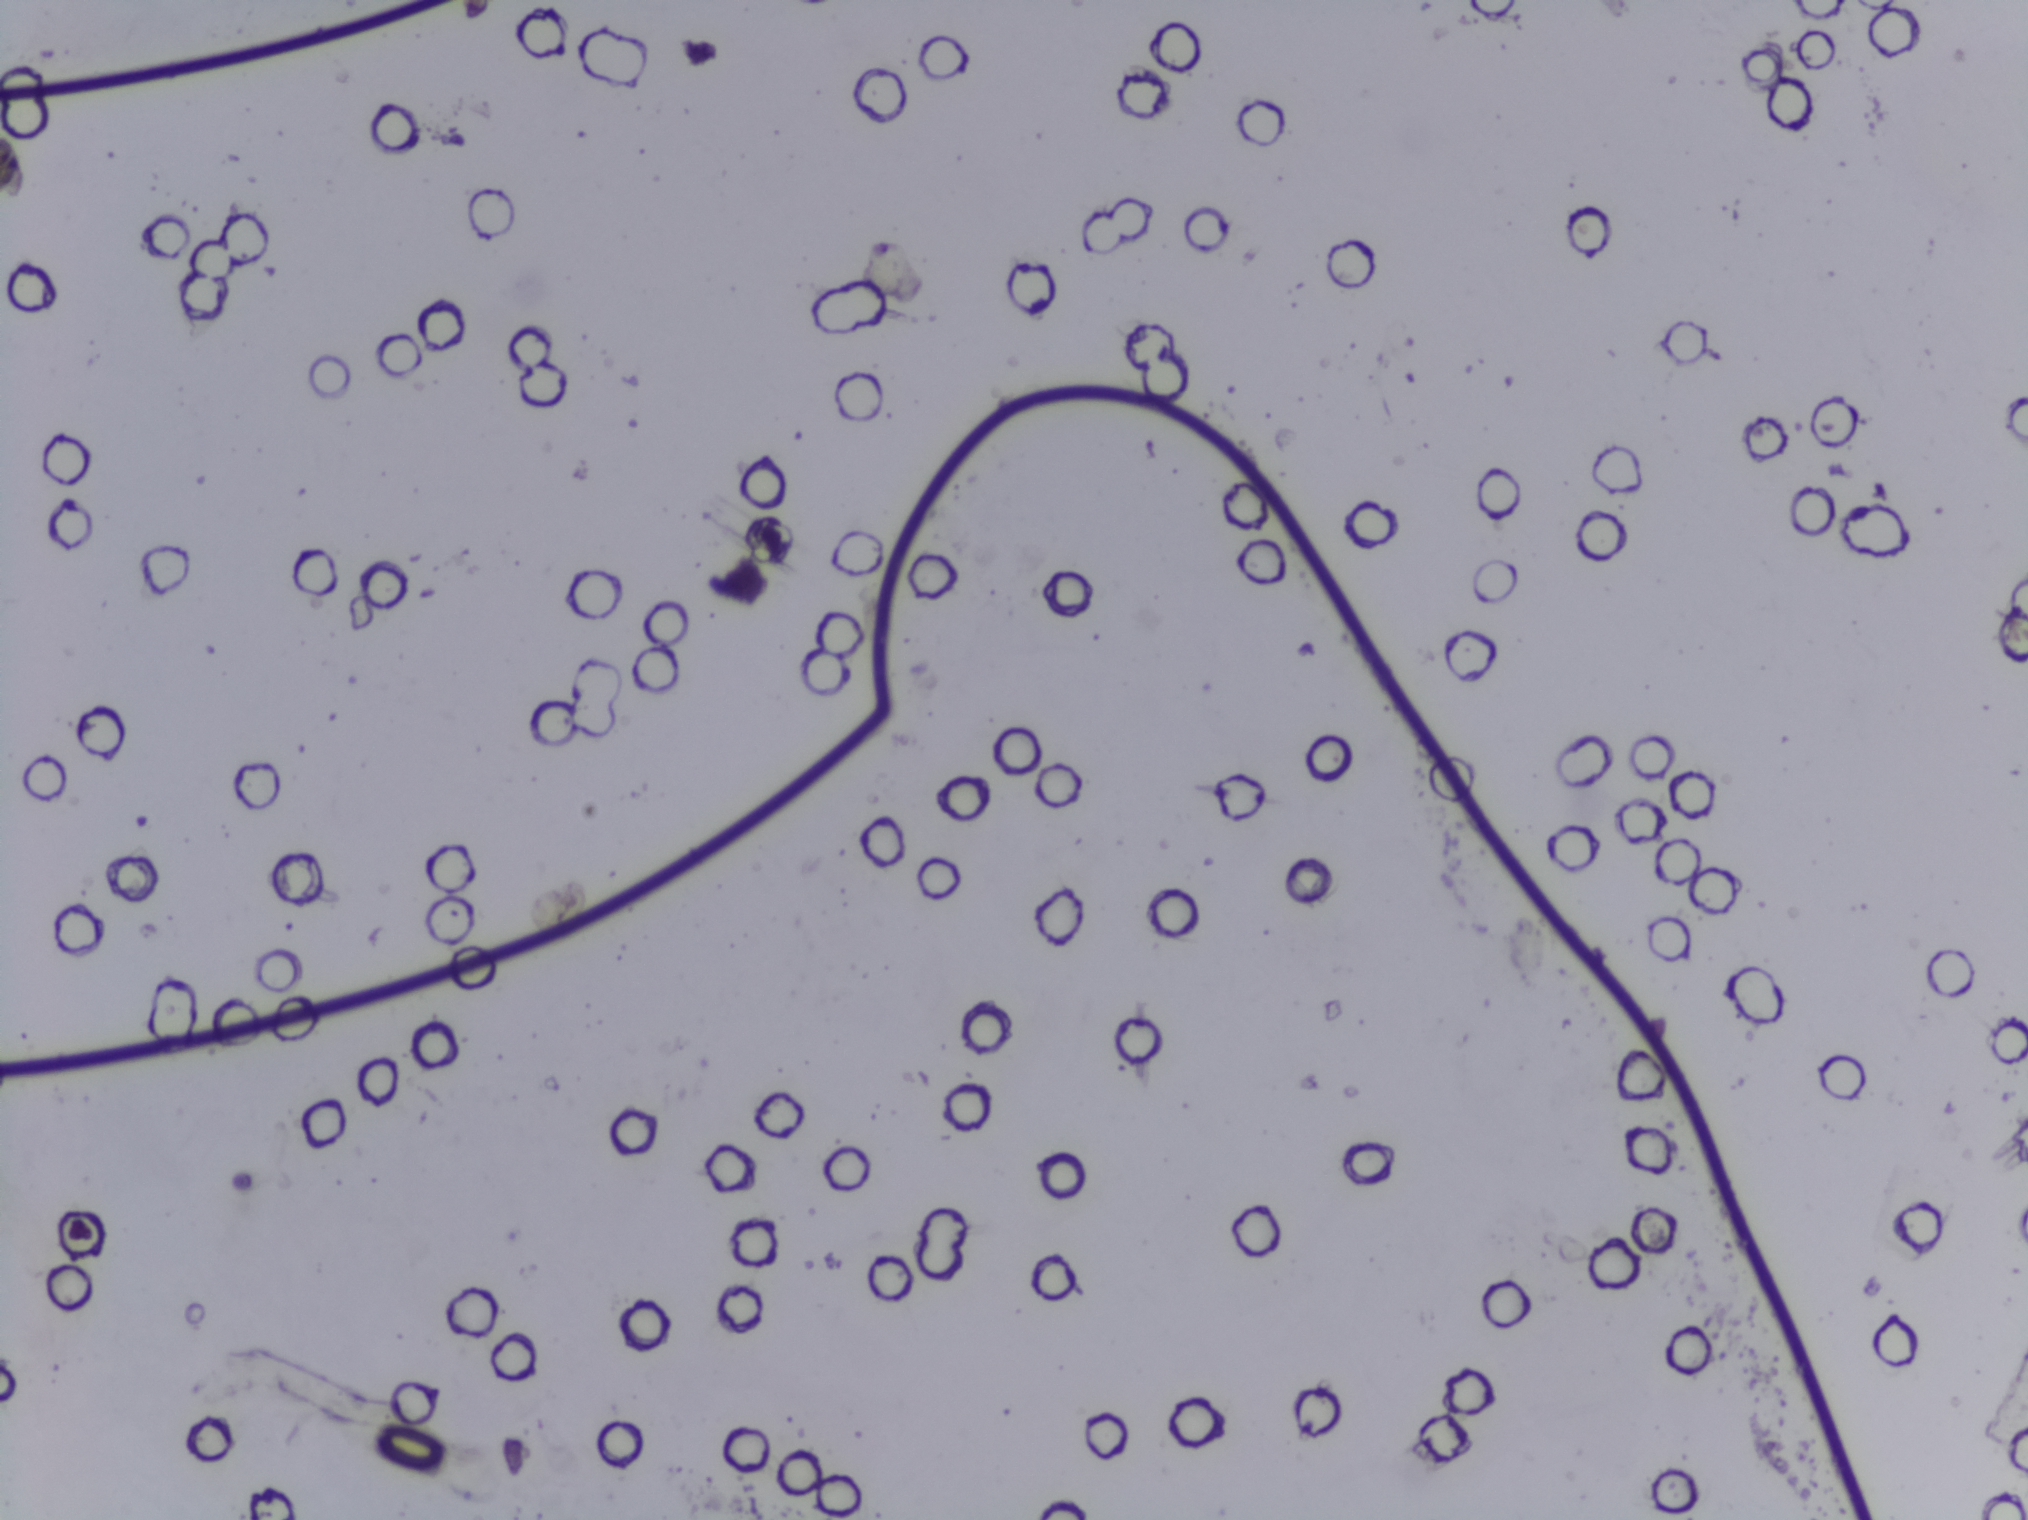
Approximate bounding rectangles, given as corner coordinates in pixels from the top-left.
No area of this image was outlined as a Schistosoma egg.
Photomicrograph of a urine filtration membrane, 4× objective.